Microscope photograph (4× objective) of a membrane that a urine sample was filtered through.
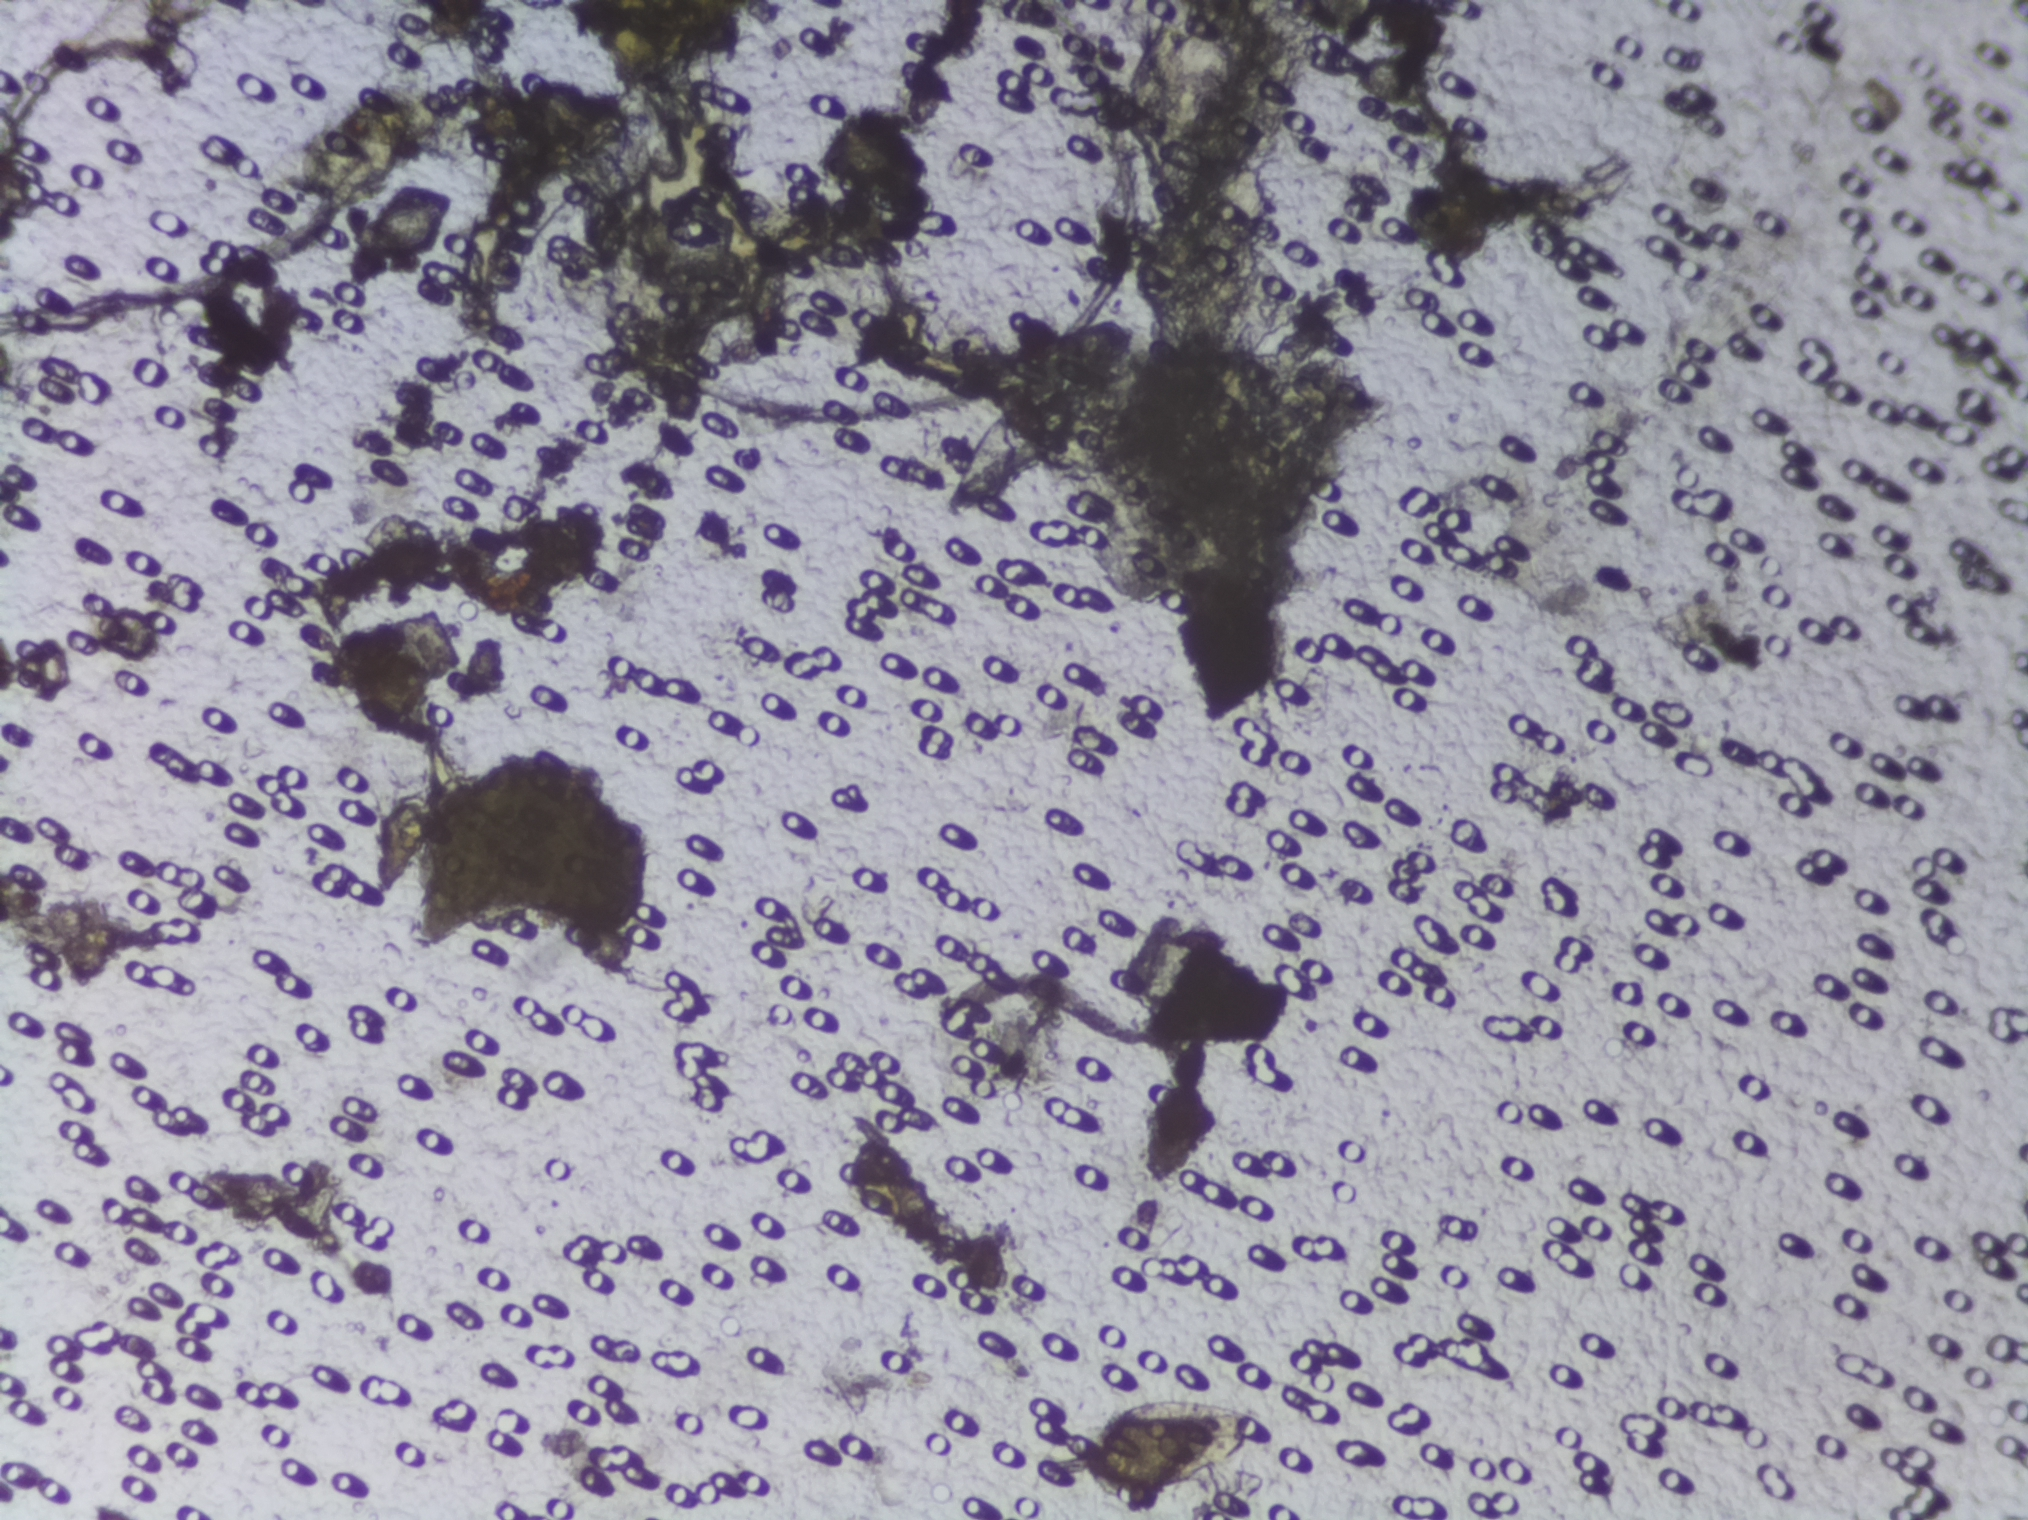
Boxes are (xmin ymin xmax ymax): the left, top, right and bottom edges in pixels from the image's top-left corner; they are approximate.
Schistosoma eggs are outlined in one area of this image: (xmin=1042 ymin=1399 xmax=1260 ymax=1501). Eggs that touch can end up inside the same outlined area.